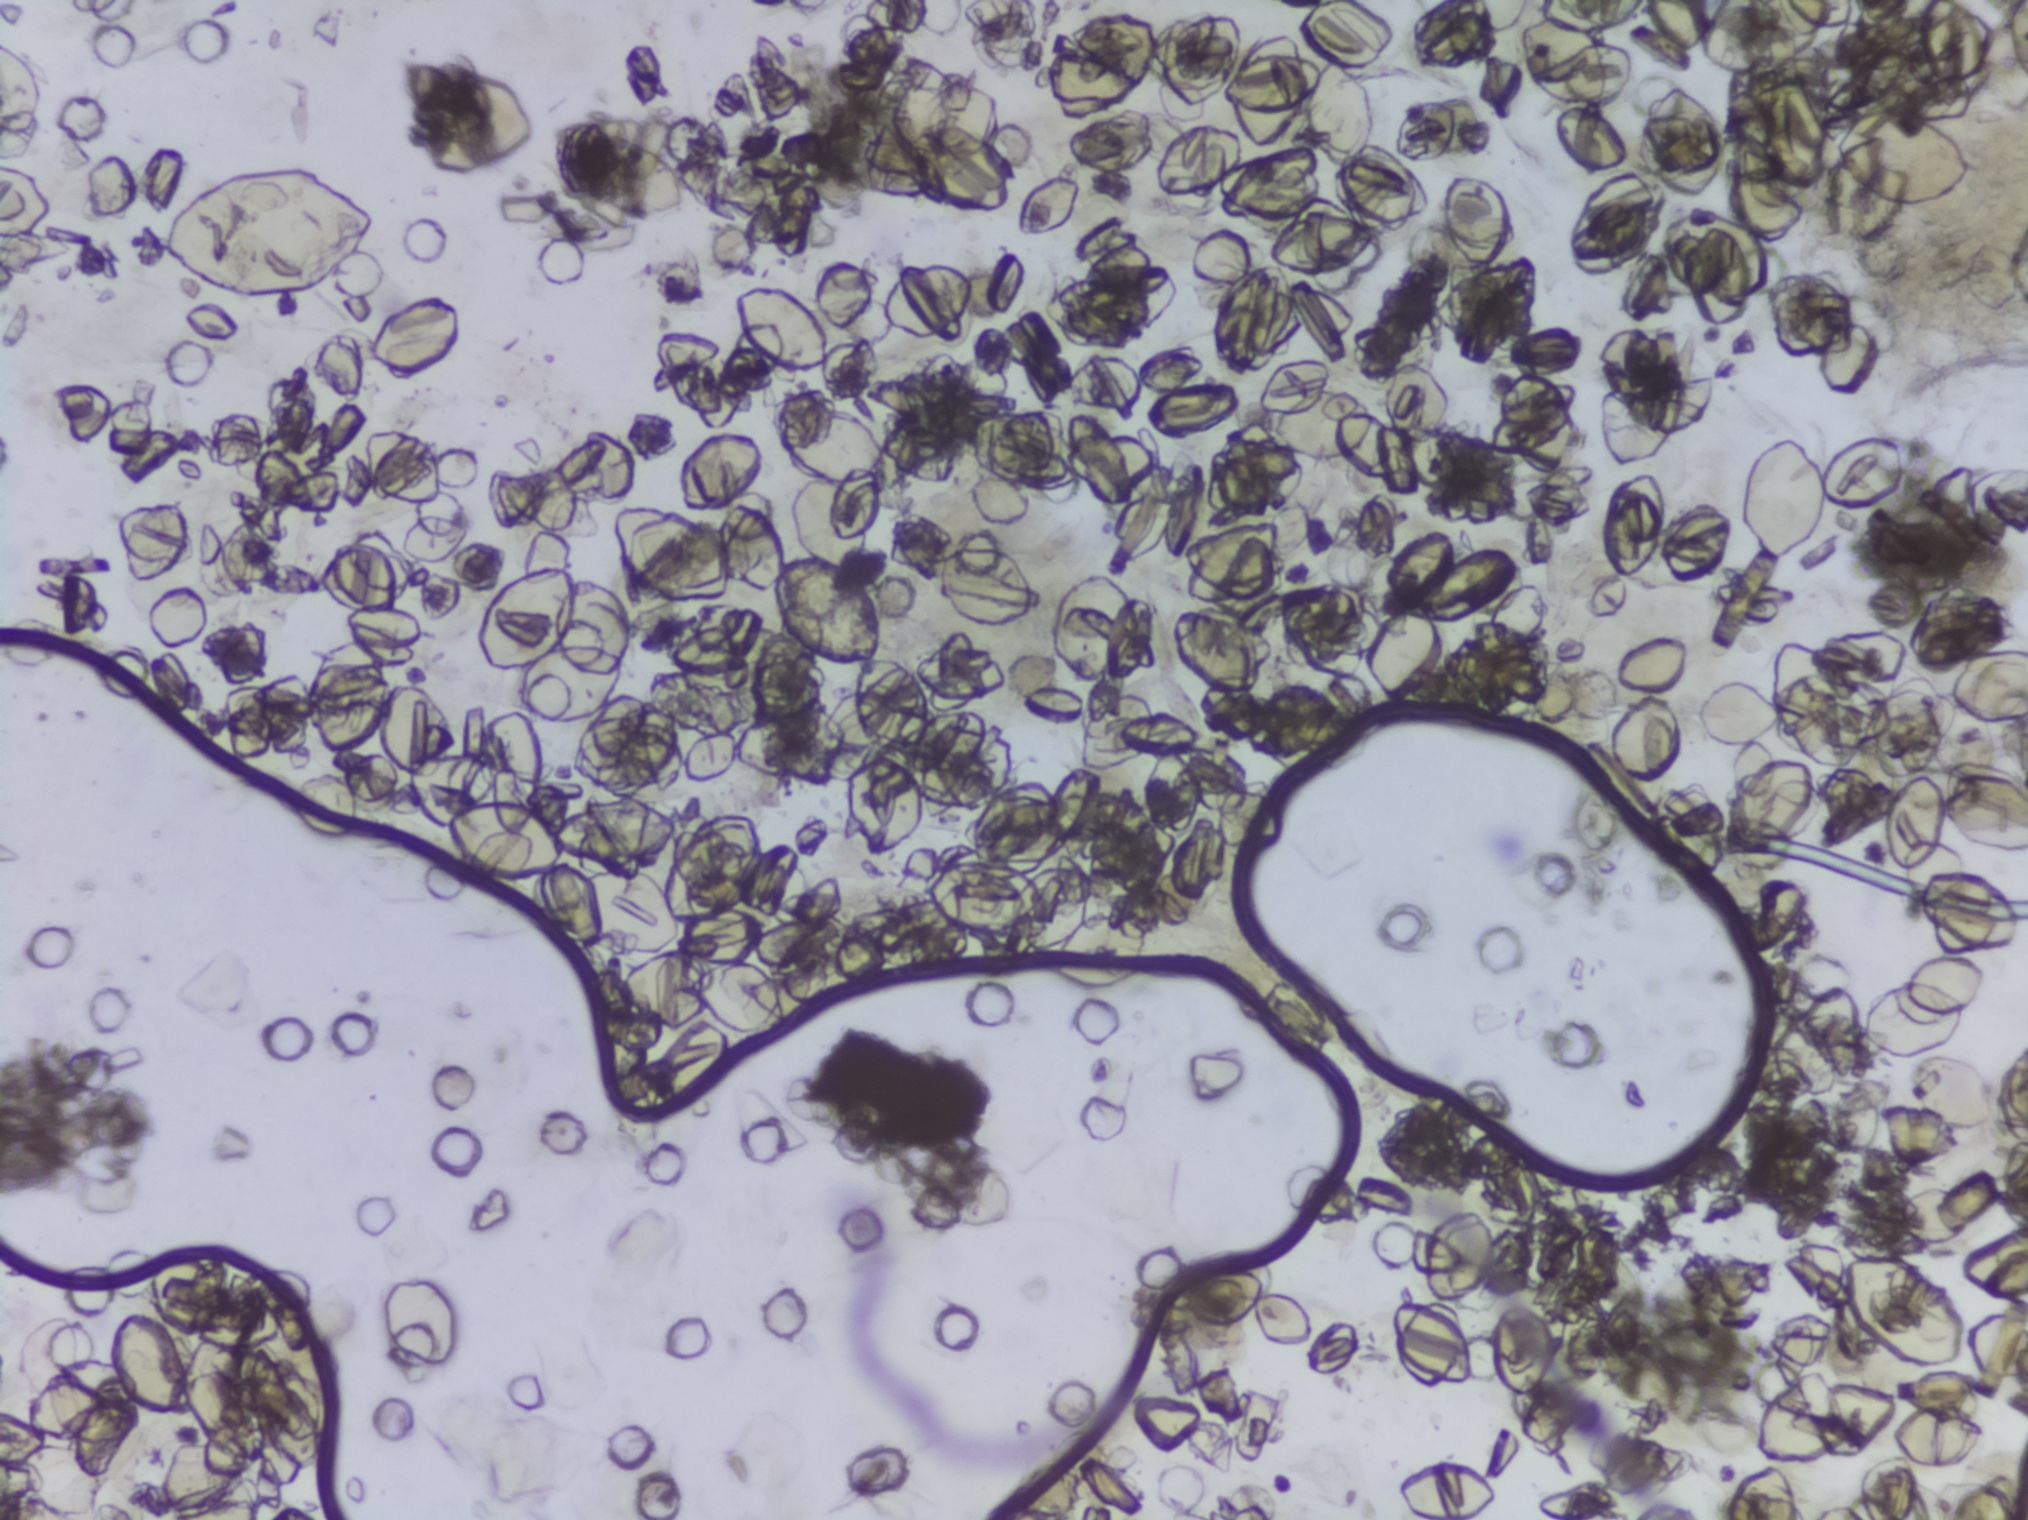
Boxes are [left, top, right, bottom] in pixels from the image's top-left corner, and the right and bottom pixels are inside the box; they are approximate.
Schistosoma eggs: none outlined.
Photomicrograph of a urine filtration membrane, 4× objective. Field of view: about 1.5 mm wide and 1.1 mm high.